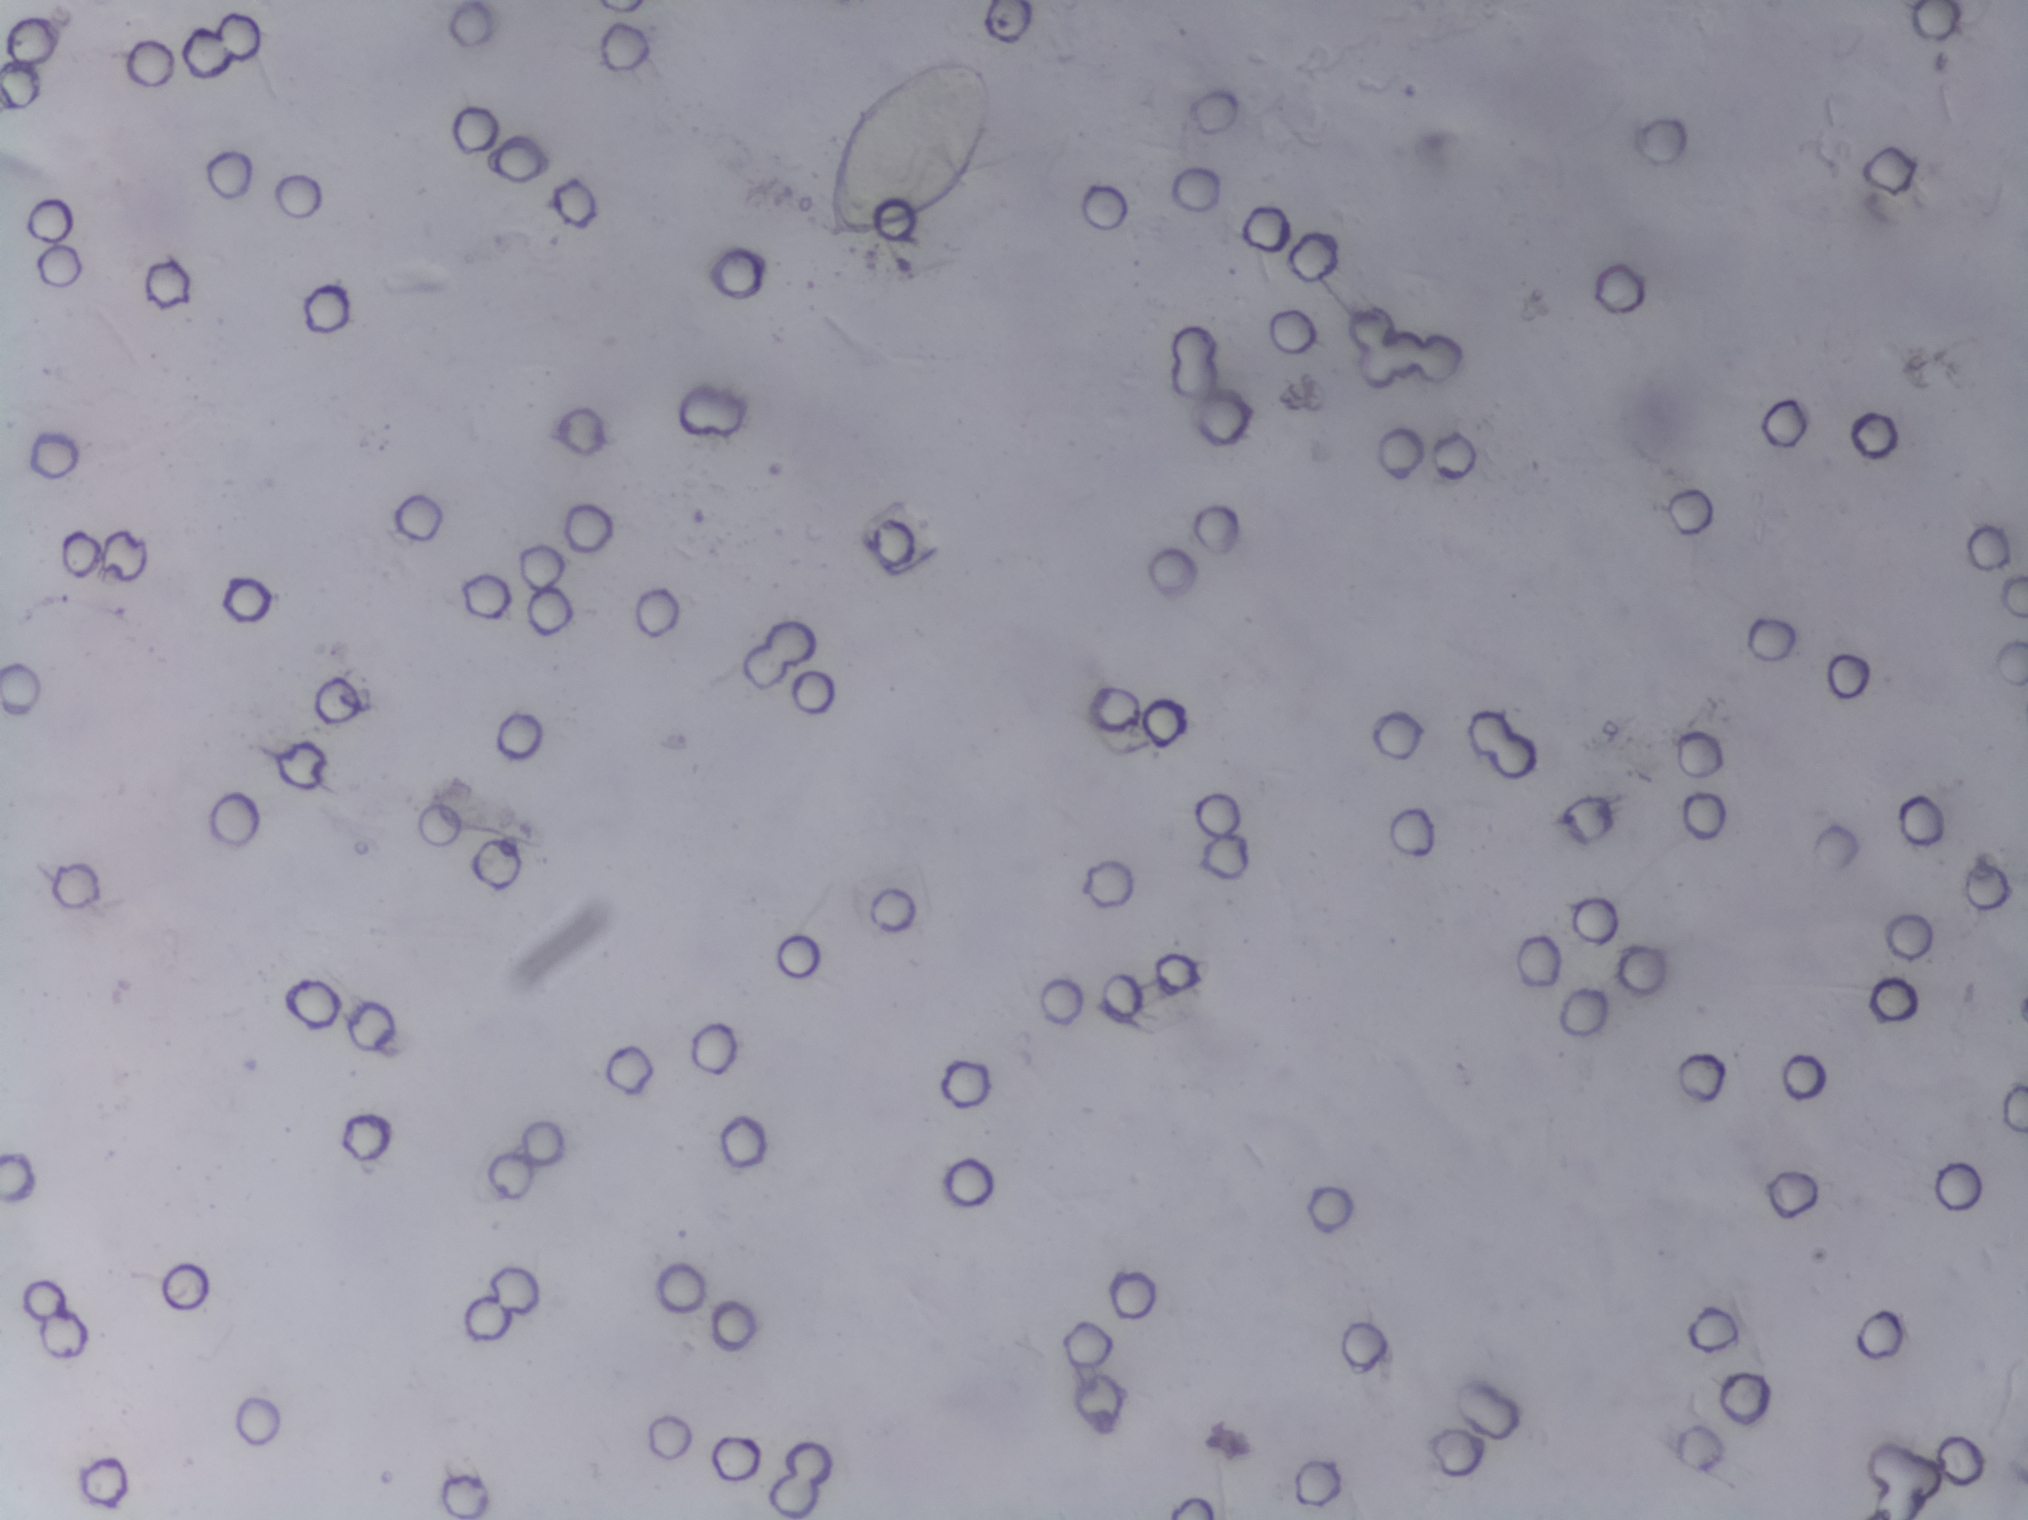
Photomicrograph of a urine filtration membrane, 4× objective.
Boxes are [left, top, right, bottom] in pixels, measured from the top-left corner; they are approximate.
Findings: one area outlined as Schistosoma eggs. Location: [819, 57, 993, 241]. About 0.7% of the image's pixels are marked (the marked pixels themselves, not the box around them). A single outlined area may contain several eggs.